Photograph from an automated digital microscope: urine filter membrane, 4× objective. Field of view: about 1.5 mm wide and 1.1 mm high.
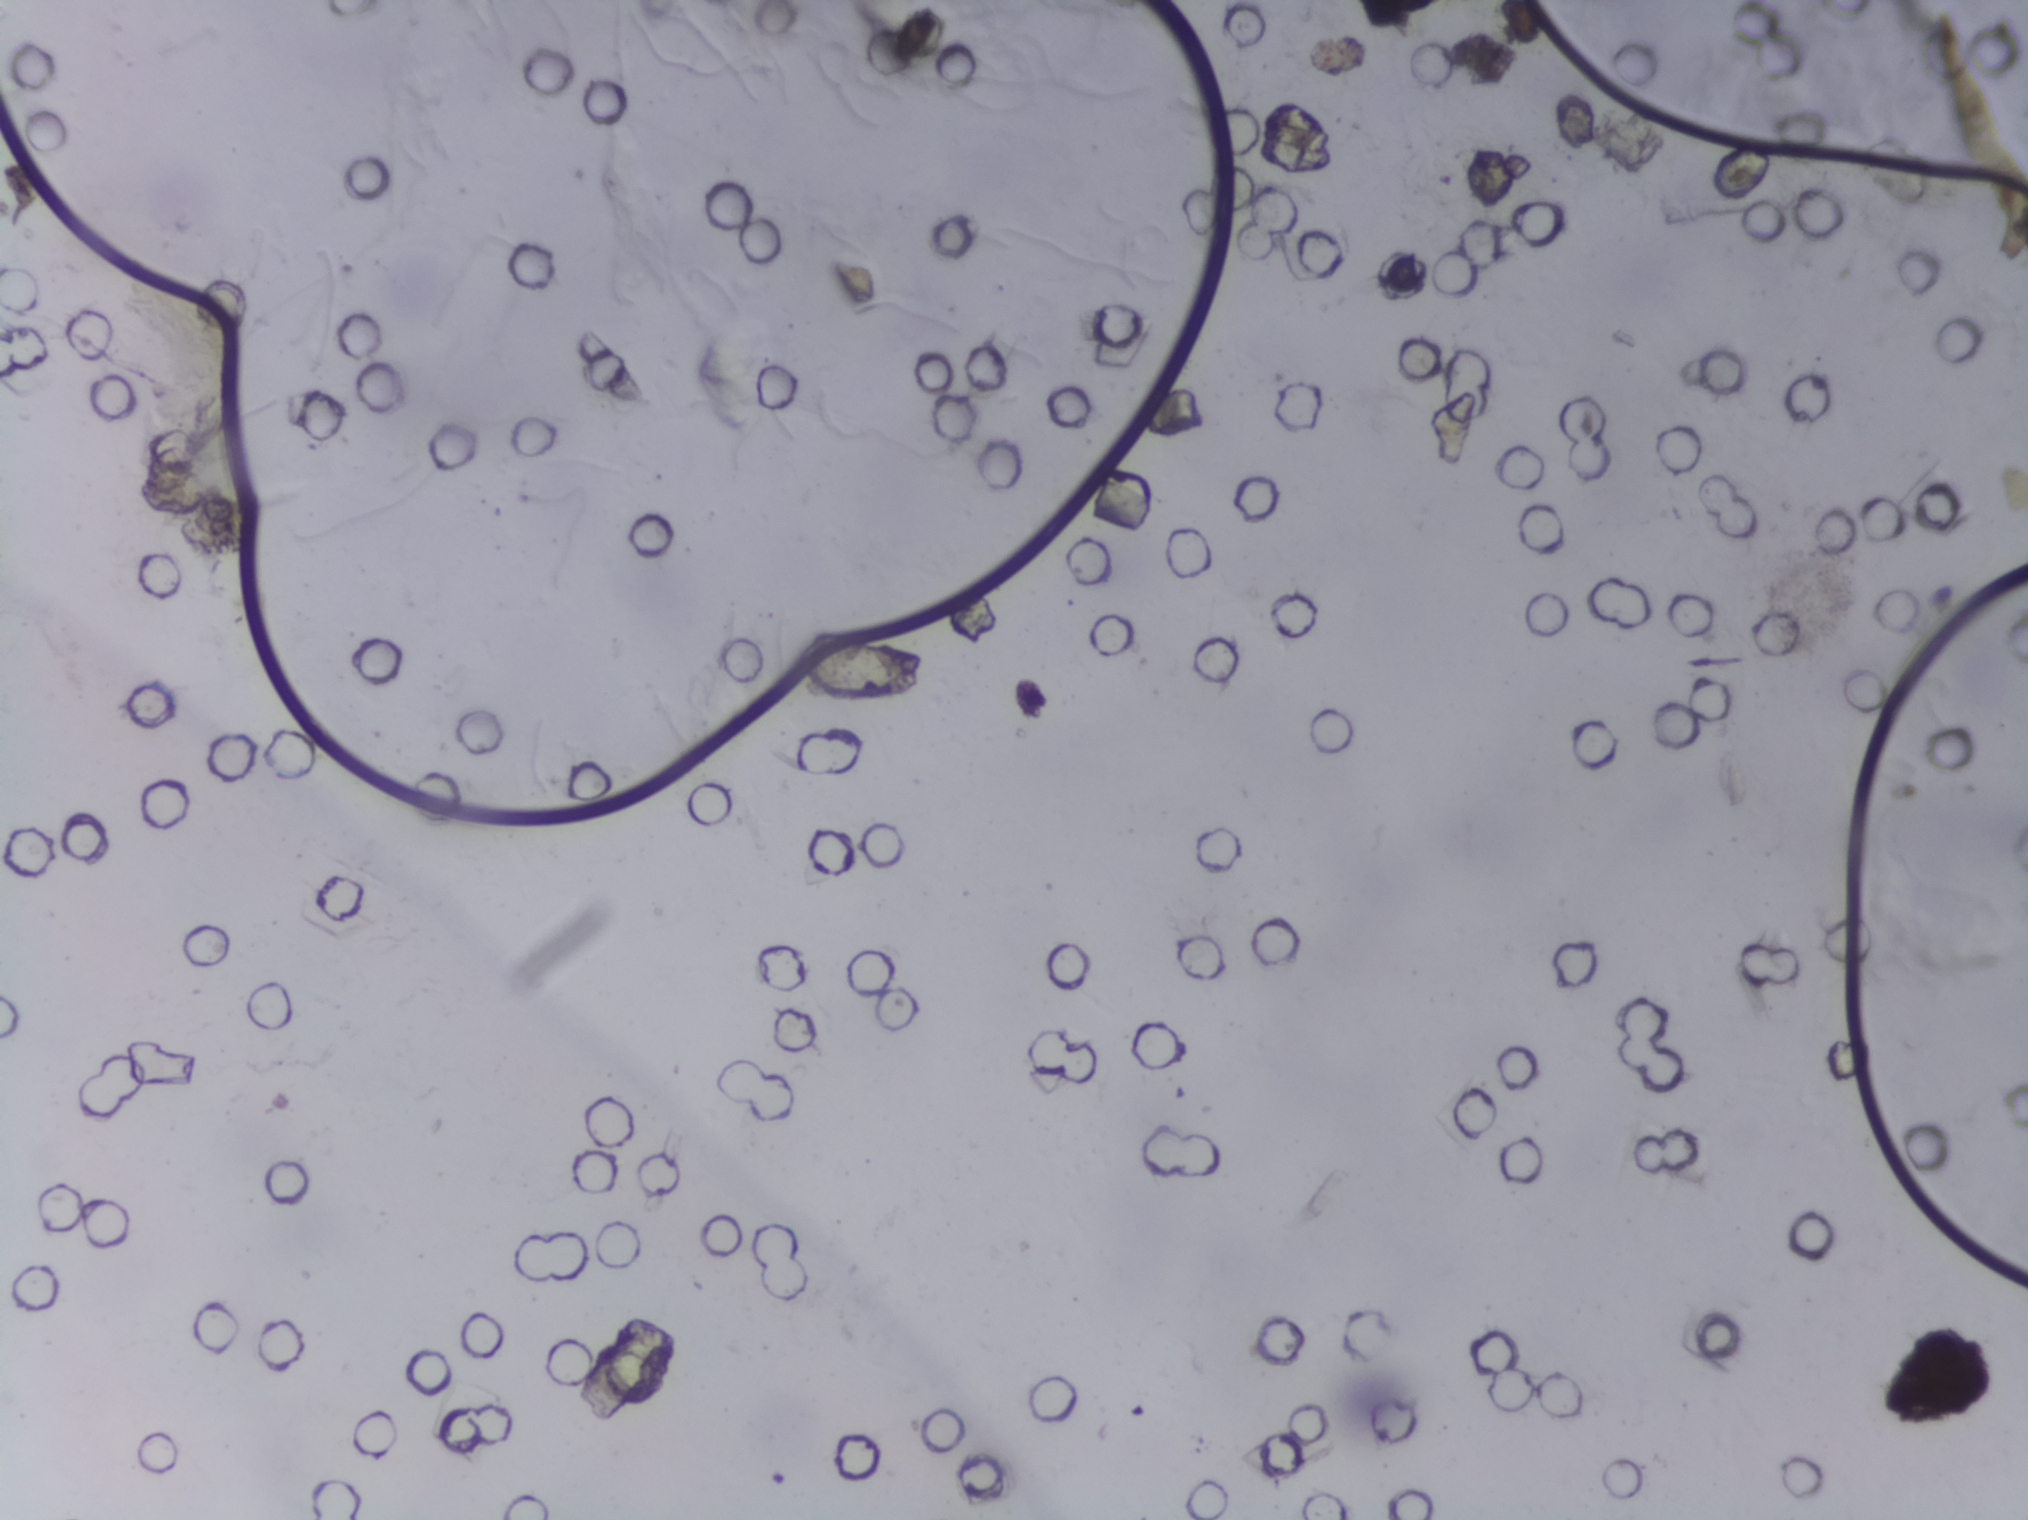
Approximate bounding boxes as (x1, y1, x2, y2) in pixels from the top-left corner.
The expert annotation outlines Schistosoma eggs at (795, 635, 918, 700). Eggs that touch can end up inside the same outlined area.